One field of view of a urine filter membrane, 4× objective, 2028 × 1520 pixels. The image covers about 1.5 × 1.1 mm of the membrane.
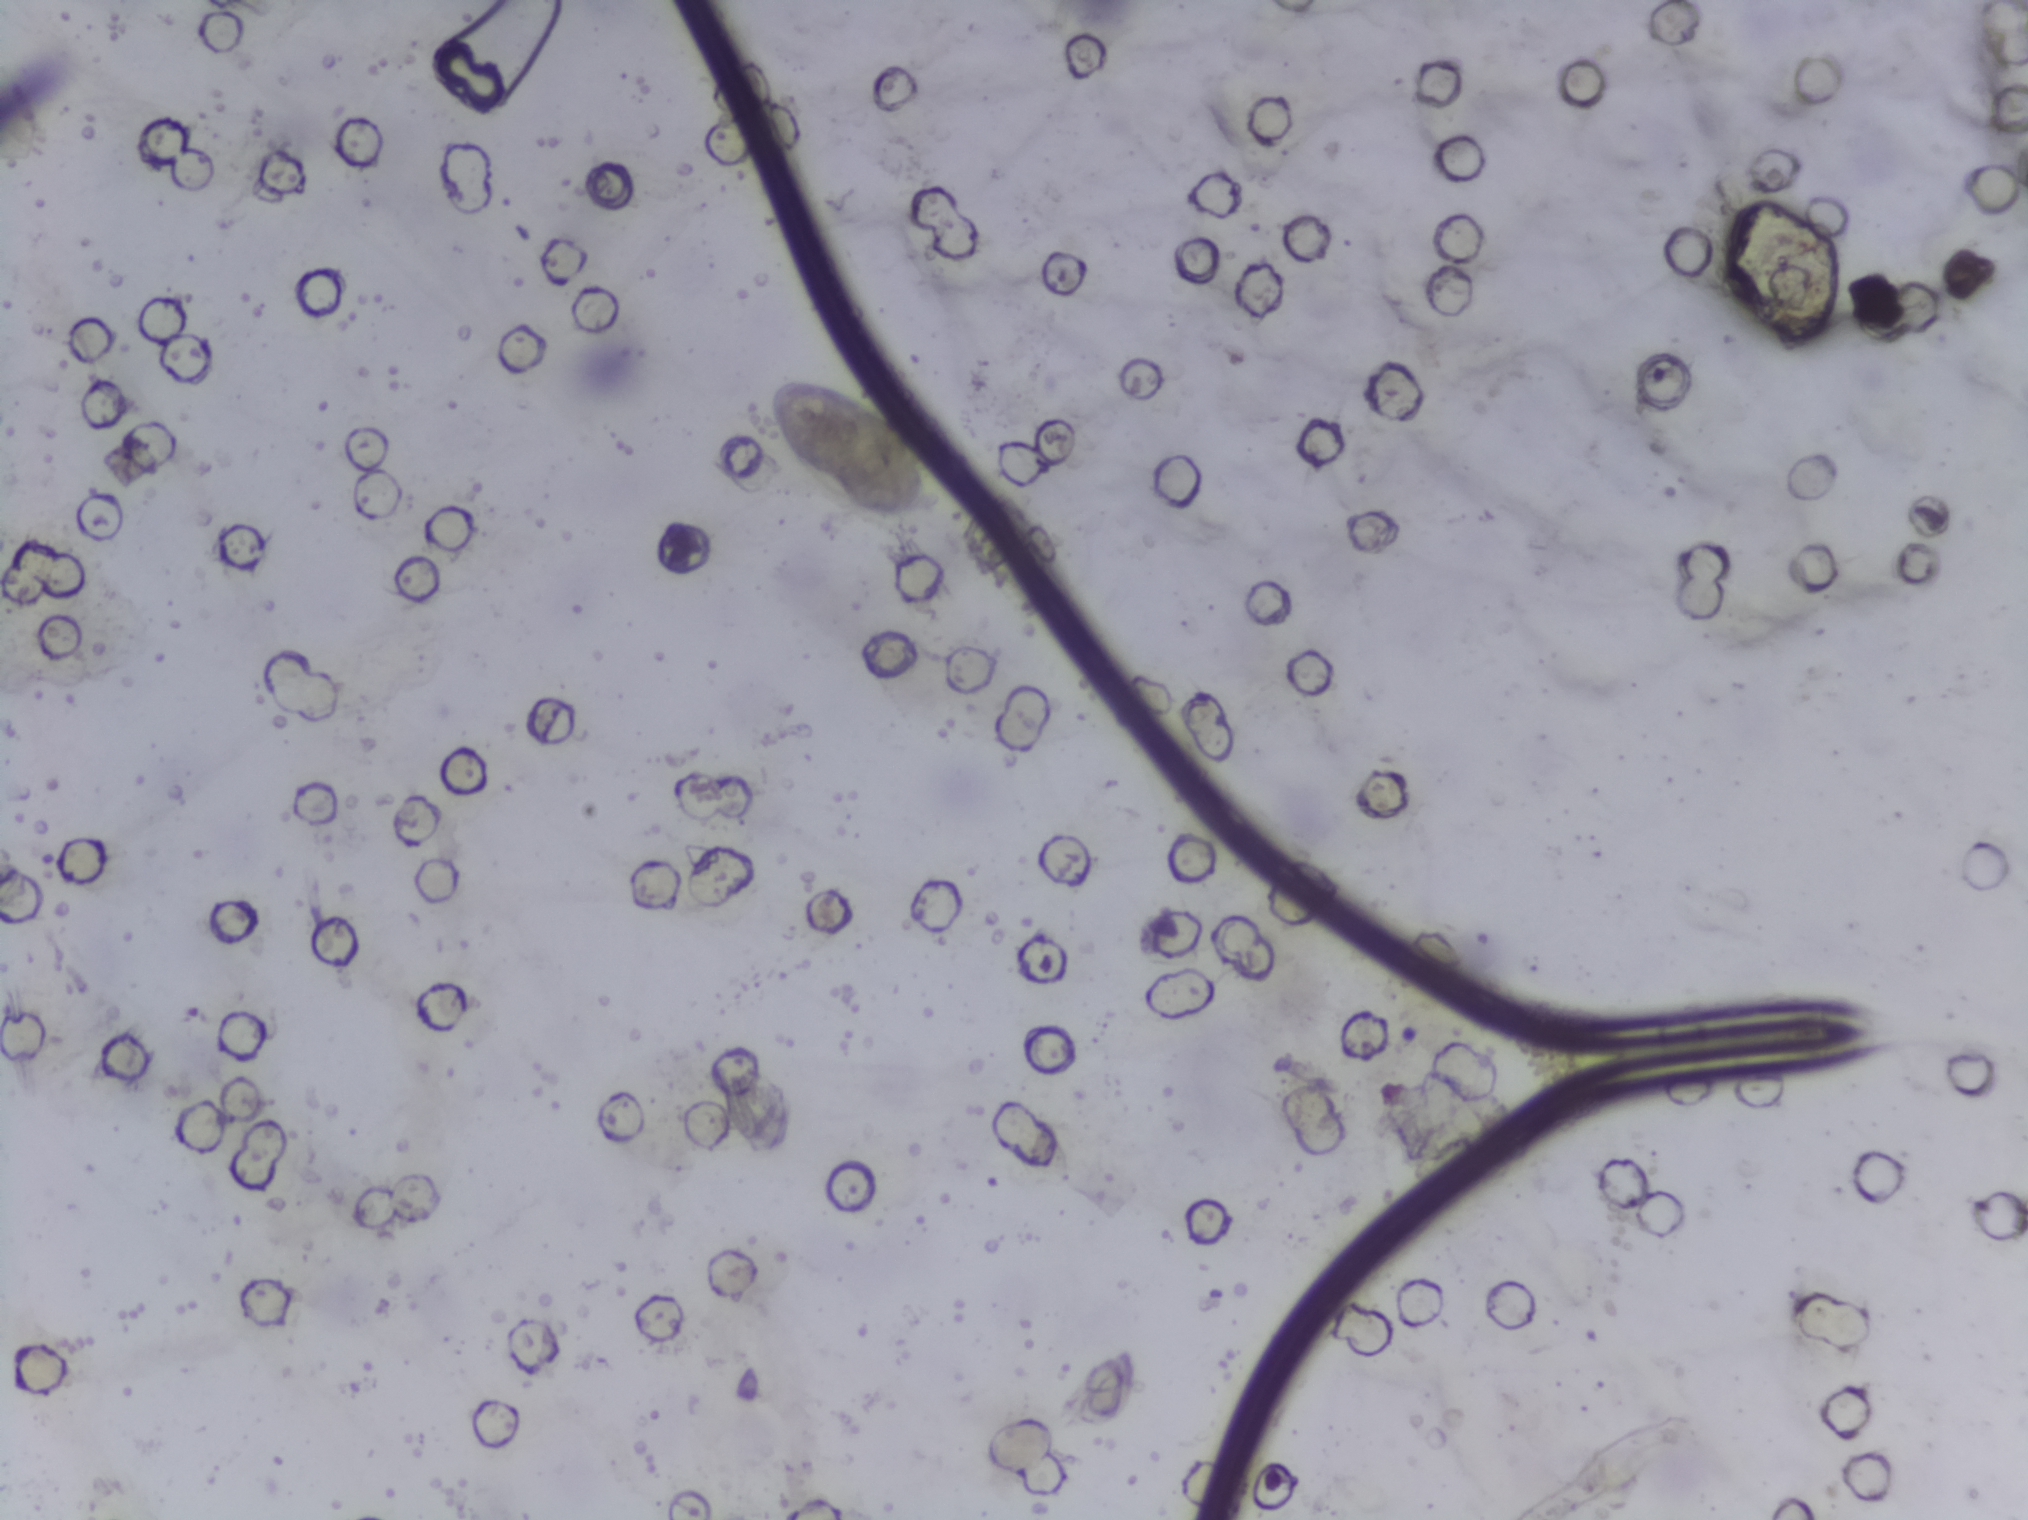
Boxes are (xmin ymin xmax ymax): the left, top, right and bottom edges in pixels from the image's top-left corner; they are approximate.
Areas outlined as Schistosoma eggs: (xmin=768 ymin=373 xmax=952 ymax=527). A single outlined area may contain several eggs.